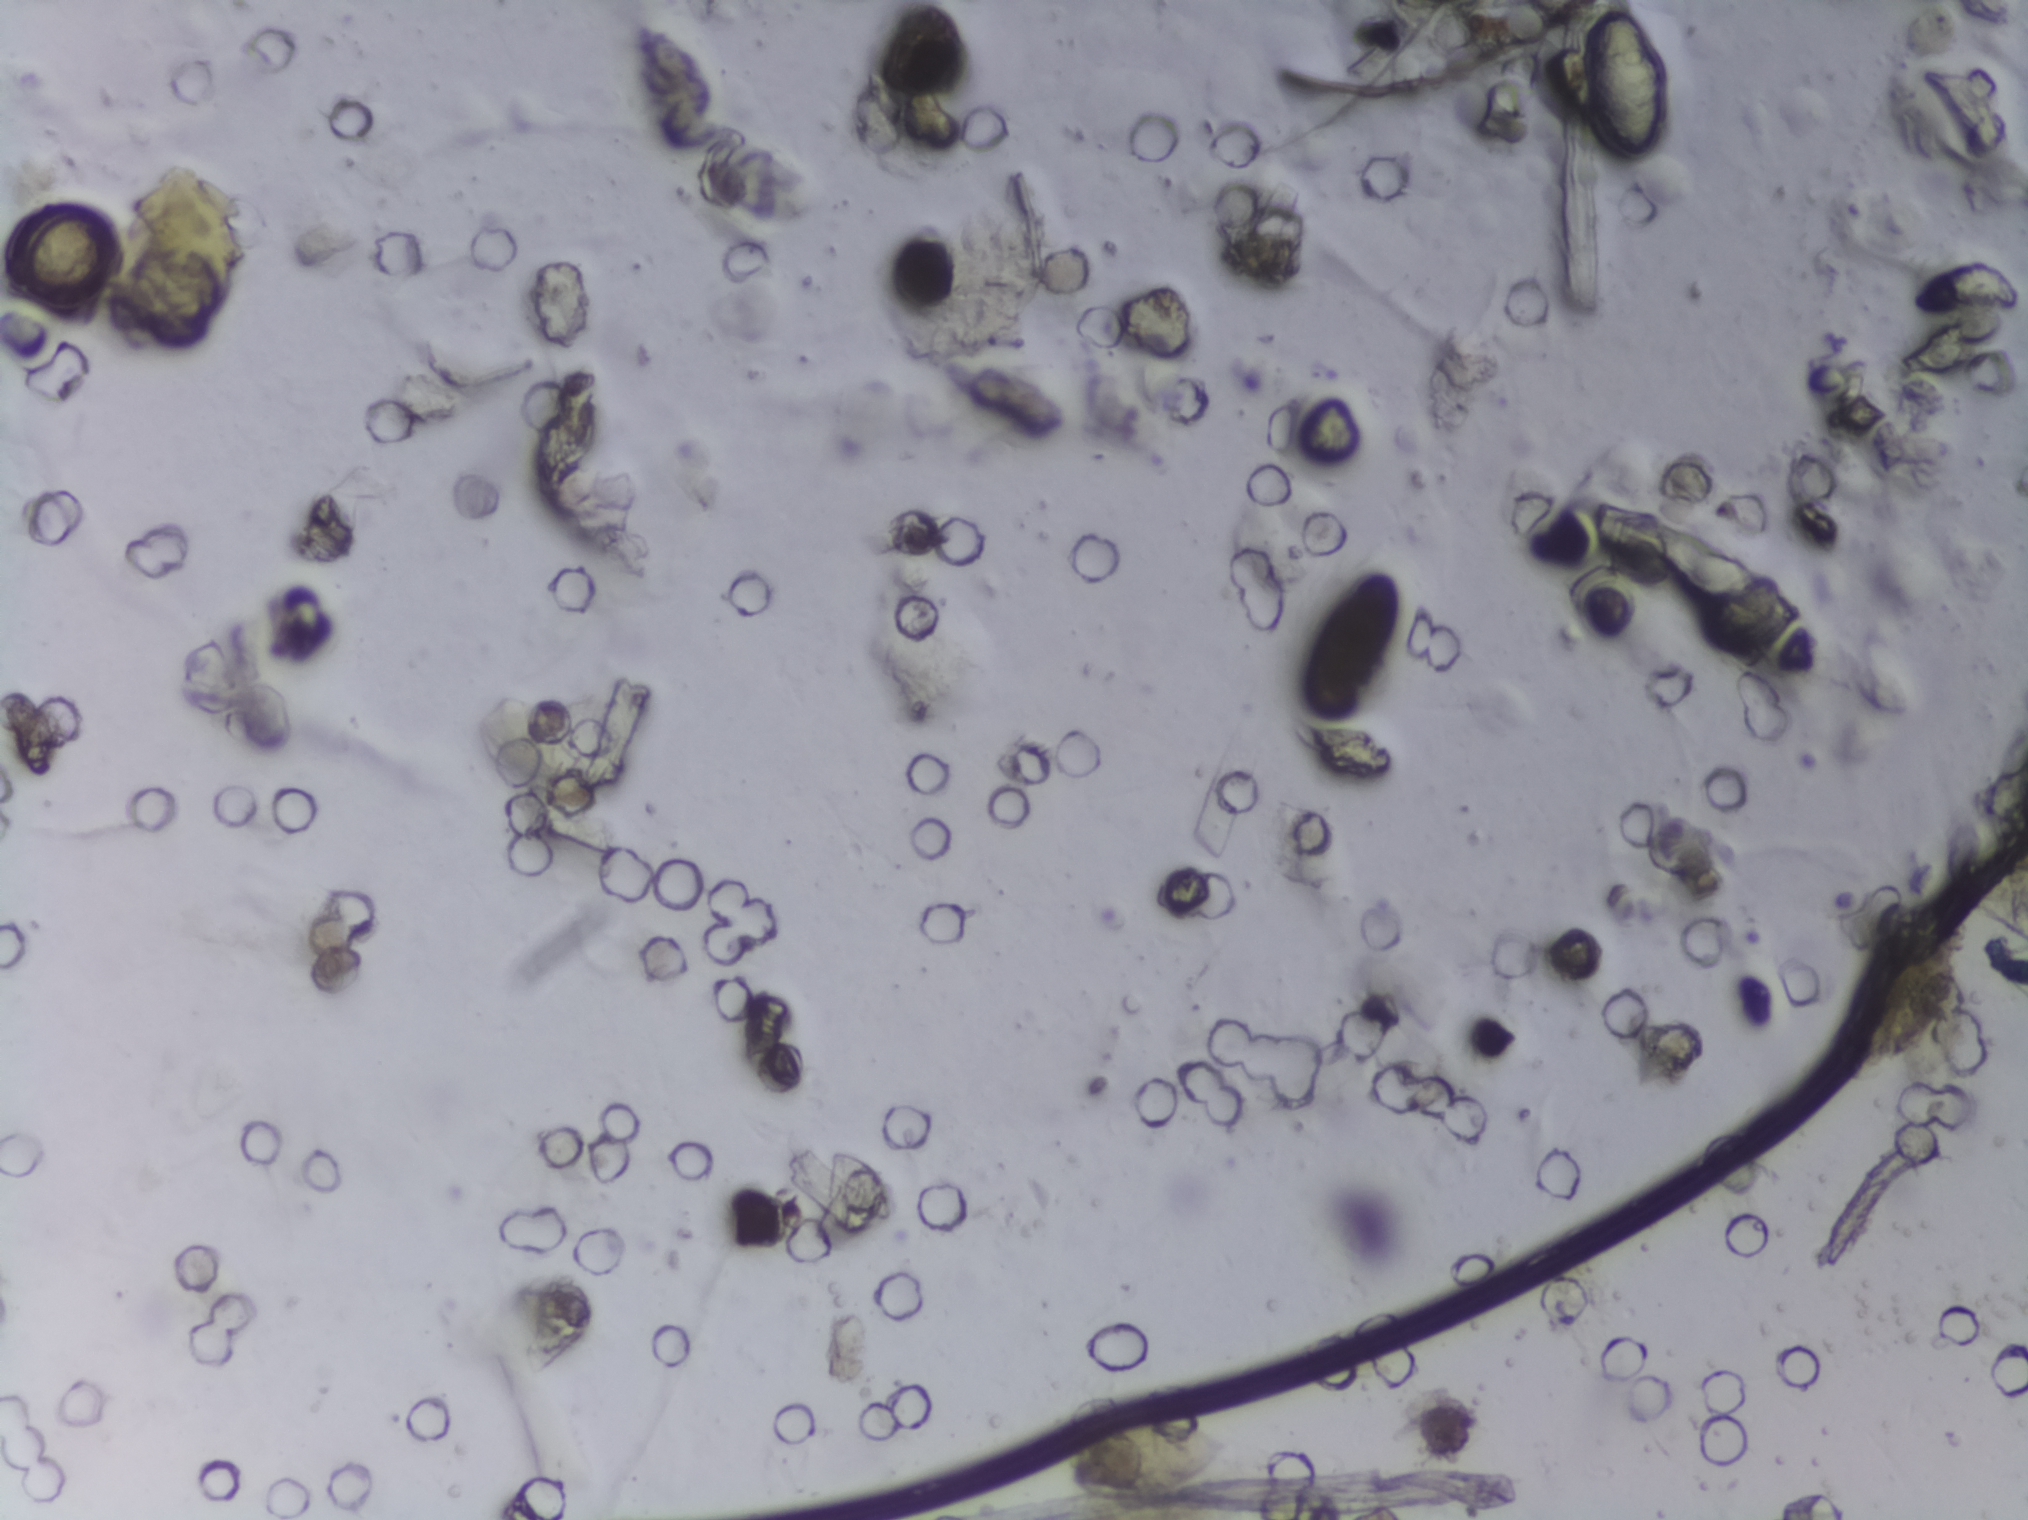
Photograph from an automated digital microscope: urine filter membrane, 4× objective. Field of view: about 1.5 mm wide and 1.1 mm high.
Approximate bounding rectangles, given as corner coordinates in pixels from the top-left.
Schistosoma eggs are outlined in the expert annotation at (x1=1059, y1=1416, x2=1229, y2=1499) and (x1=1582, y1=0, x2=1667, y2=166) (reaching the top edge of the frame) (left to right). About 0.7% of the image's pixels are marked (the marked pixels themselves, not the boxes around them). A single outlined area may contain several eggs. A marked egg may occasionally be S. mansoni rather than S. haematobium.